Microscope photograph (4× objective) of a membrane that a urine sample was filtered through.
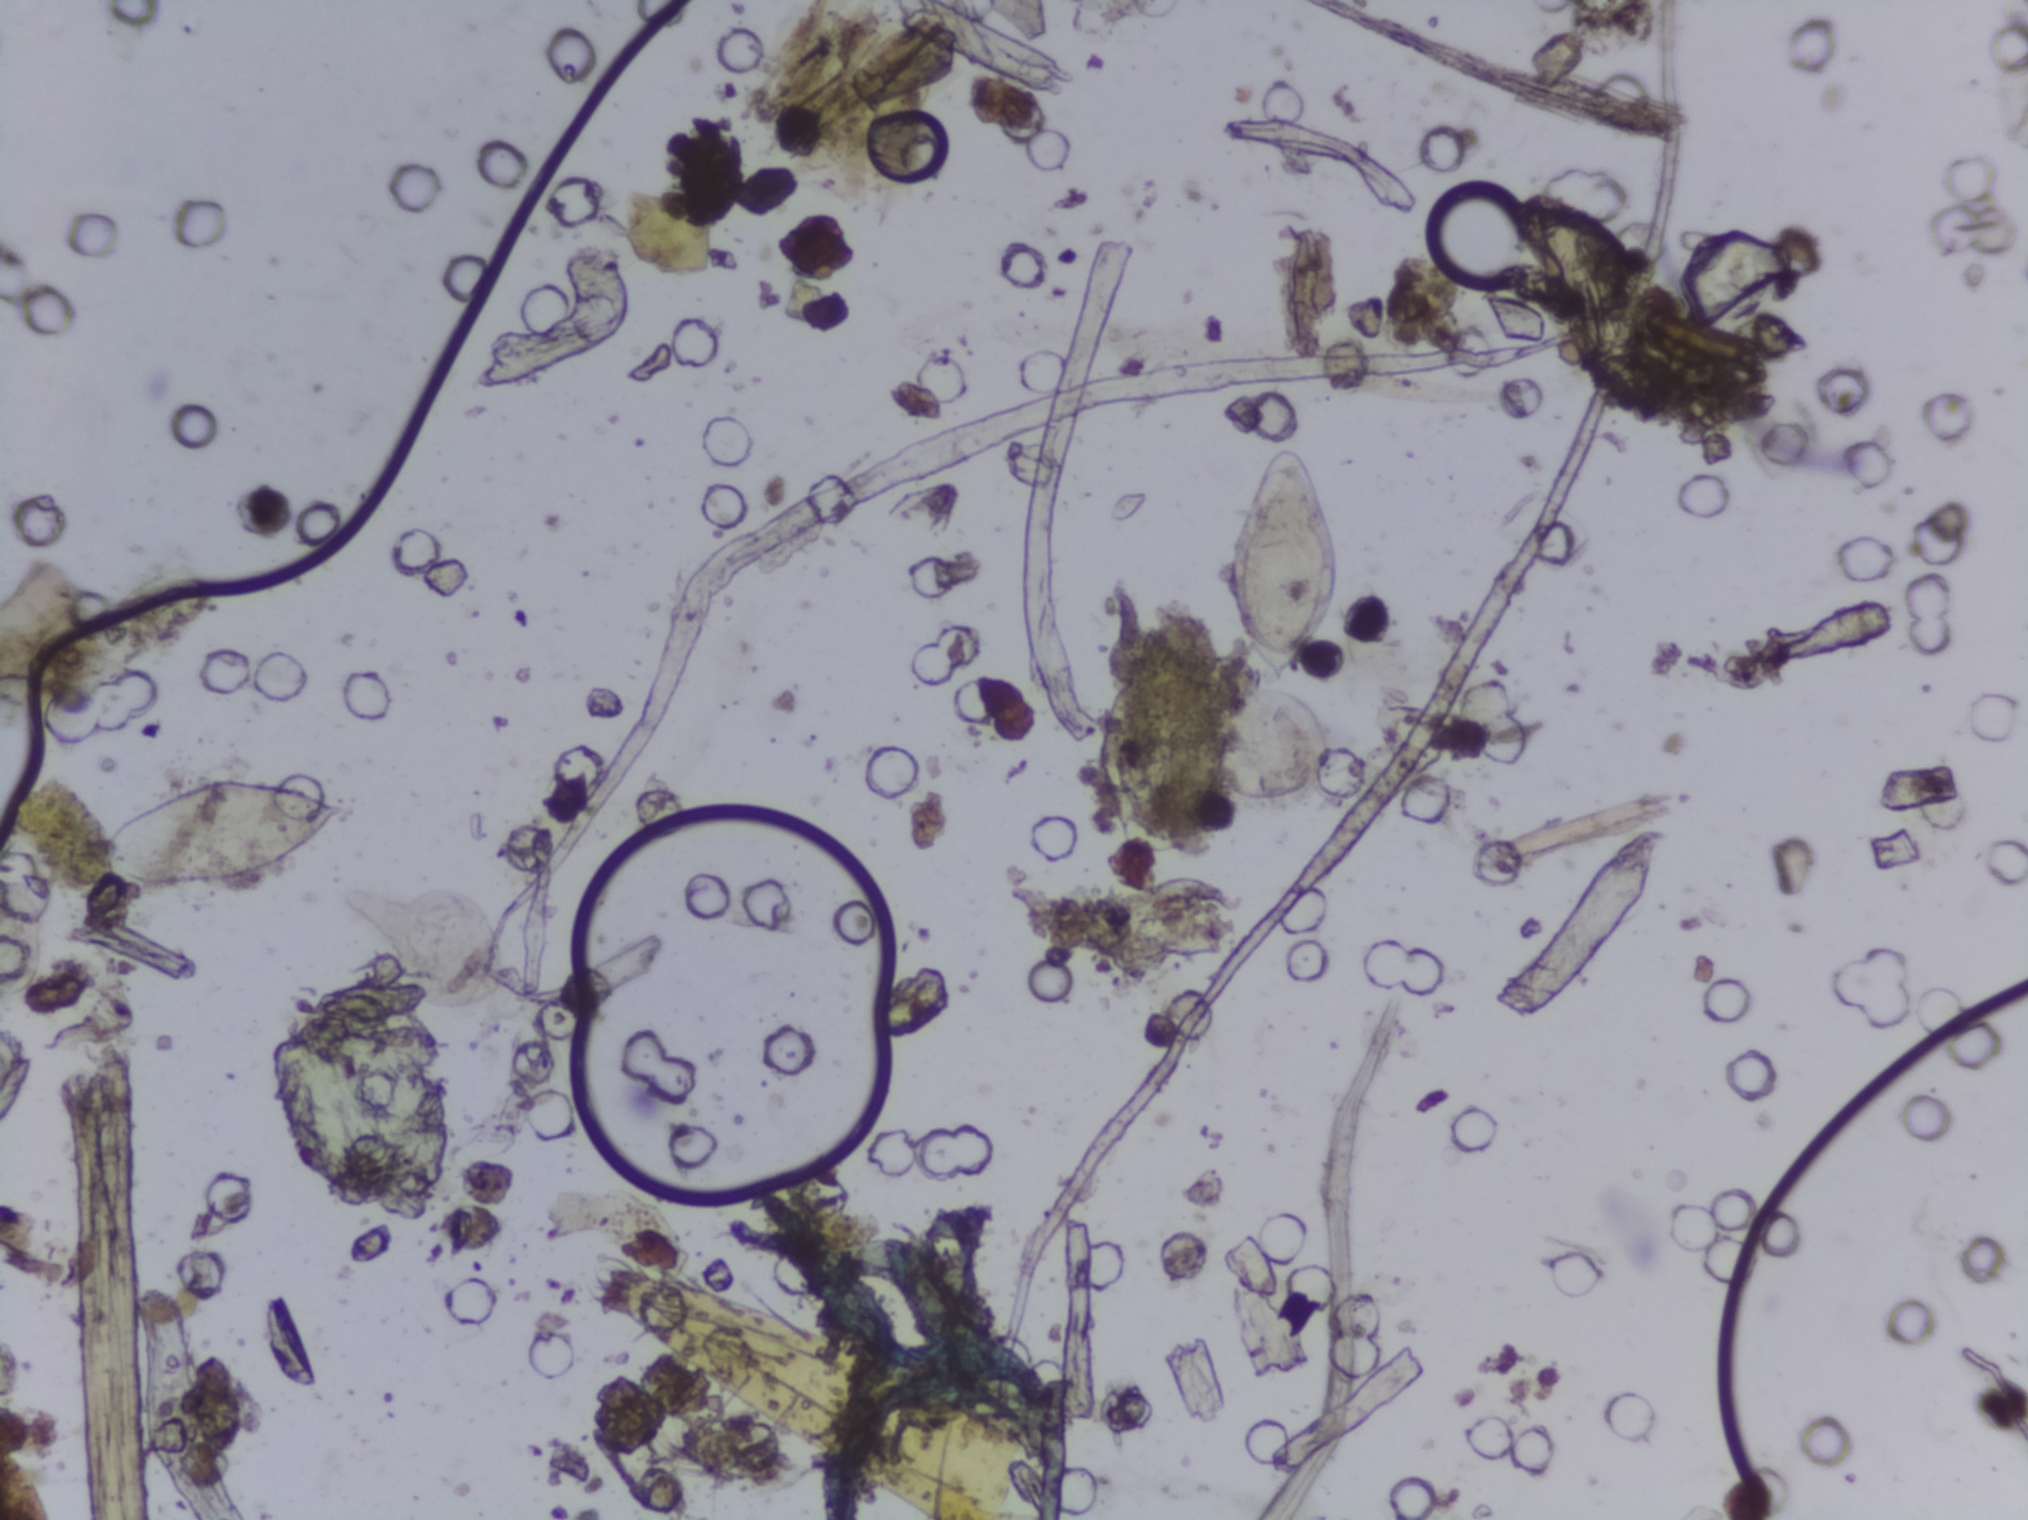
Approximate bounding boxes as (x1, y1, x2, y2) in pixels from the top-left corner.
Areas outlined as Schistosoma eggs: (96, 769, 349, 898); (1225, 445, 1342, 687). Marked pixels, not the boxes around them: about 1.5% of the image. A single outlined area may contain several eggs.